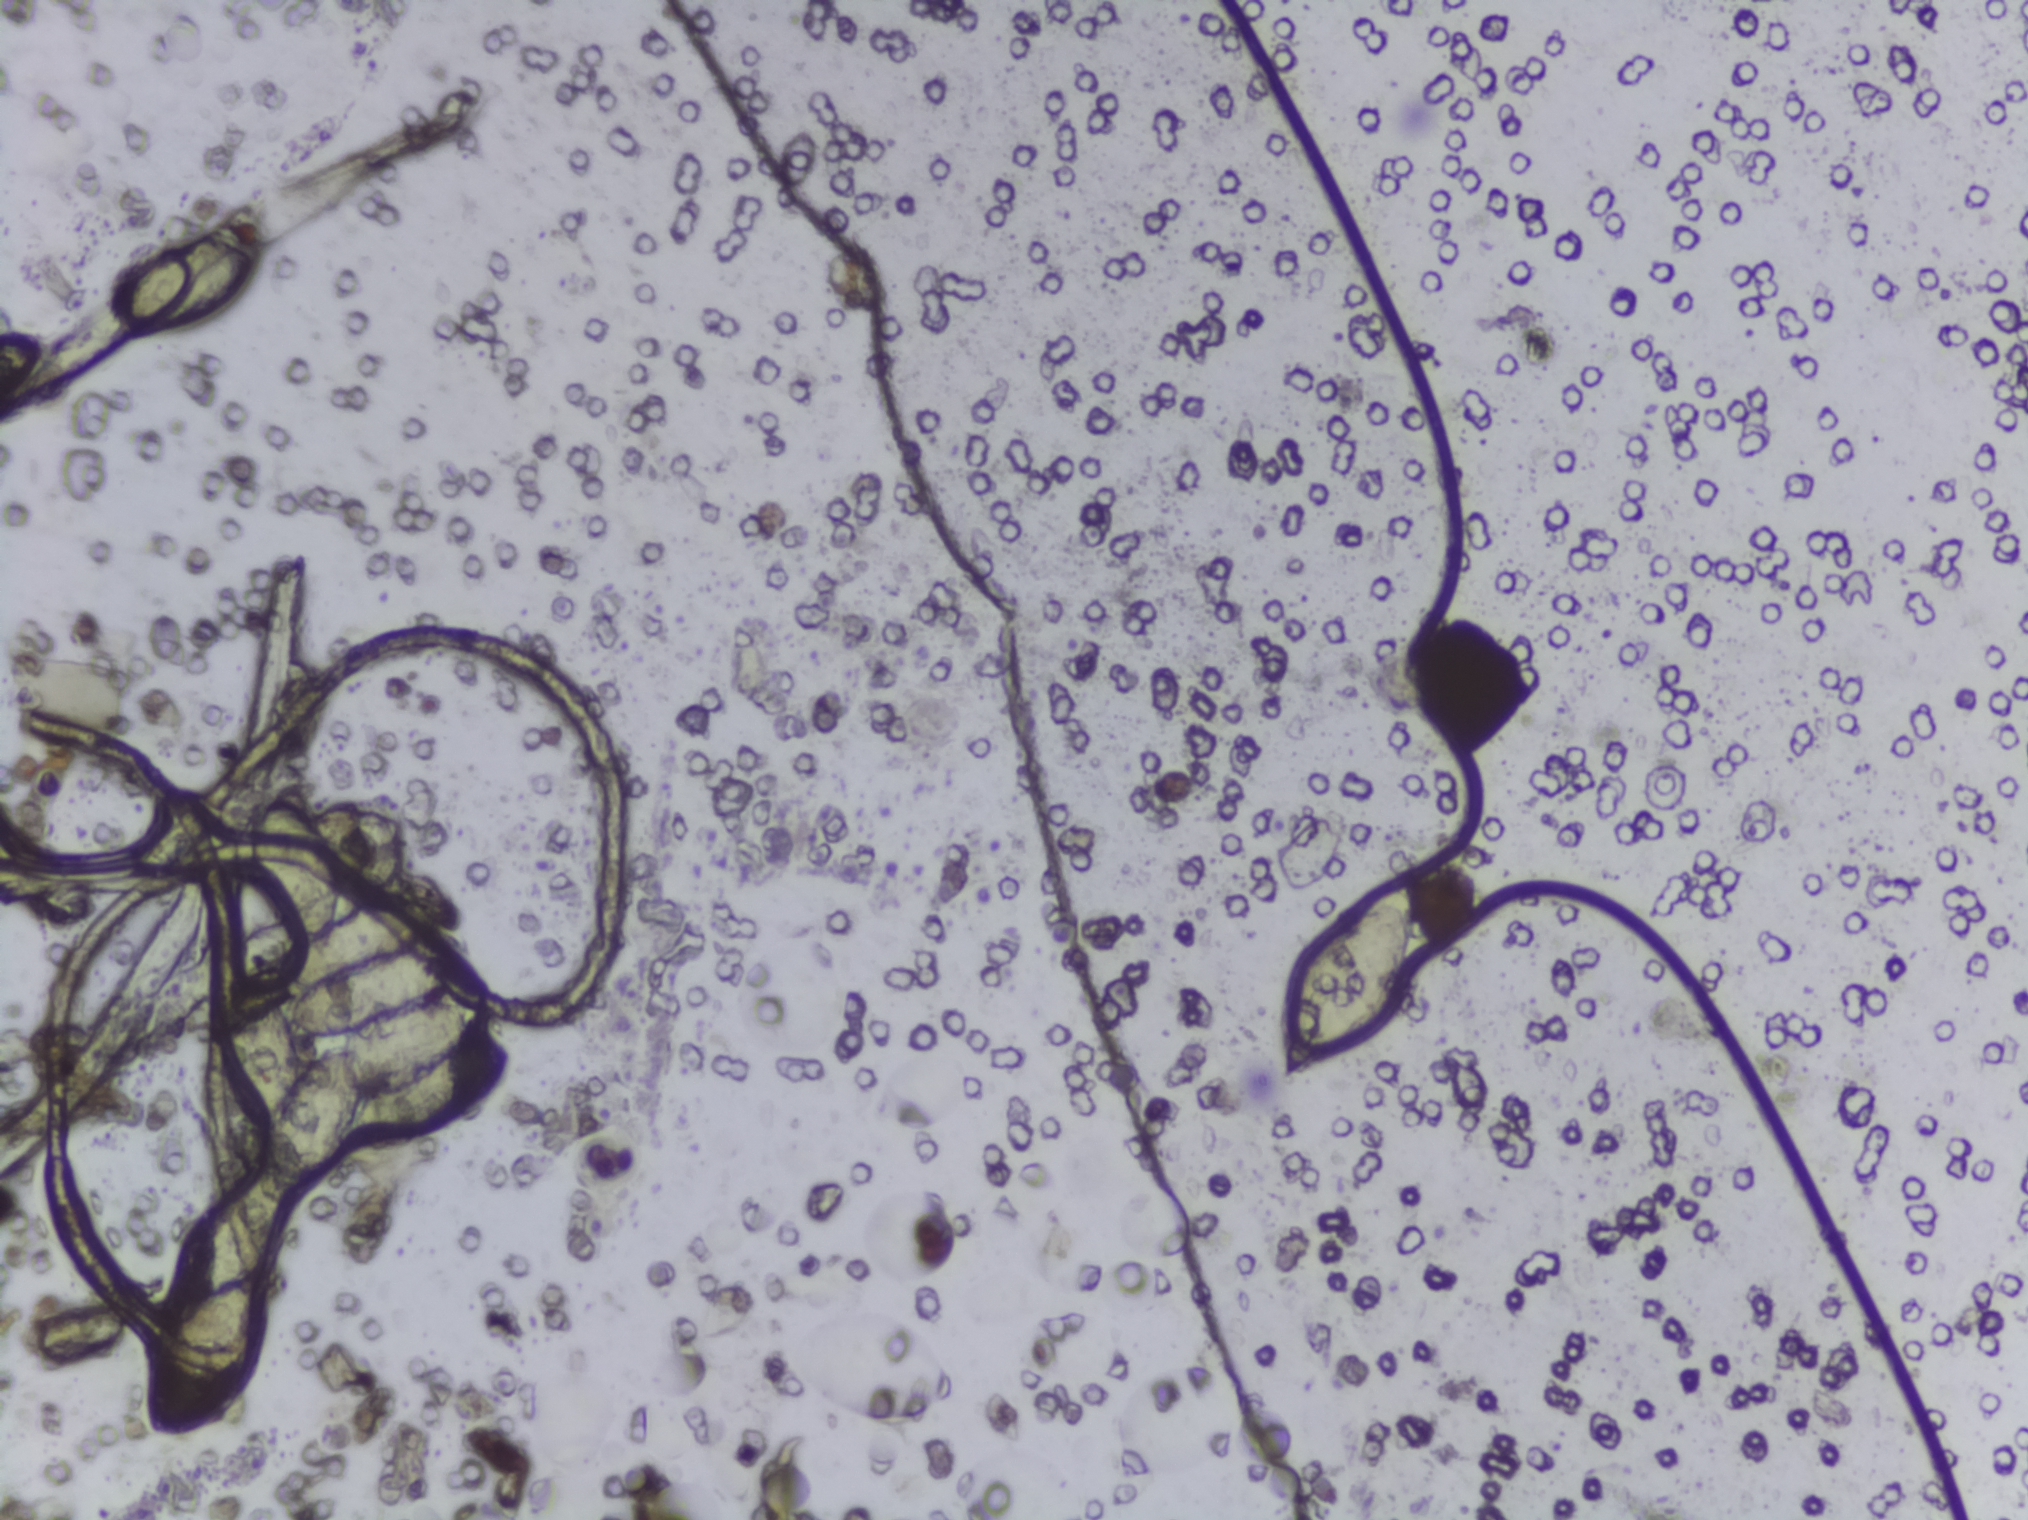
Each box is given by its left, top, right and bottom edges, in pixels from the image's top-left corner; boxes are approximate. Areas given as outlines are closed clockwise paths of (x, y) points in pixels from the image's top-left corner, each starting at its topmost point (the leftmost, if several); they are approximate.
Outlined Schistosoma egg areas, left to right:
1. outline (276, 795), (291, 799), (319, 832), (337, 870), (338, 908), (407, 898), (427, 912), (419, 937), (444, 941), (461, 954), (457, 986), (475, 988), (488, 1002), (488, 1017), (475, 1034), (499, 1035), (507, 1047), (508, 1073), (482, 1101), (414, 1142), (365, 1150), (349, 1139), (322, 1181), (290, 1202), (277, 1253), (260, 1272), (263, 1311), (255, 1356), (235, 1406), (203, 1436), (164, 1444), (151, 1435), (145, 1369), (171, 1311), (184, 1235), (233, 1185), (271, 1161), (270, 1135), (249, 1121), (222, 1076), (219, 1045), (241, 976), (300, 943), (271, 911), (254, 868), (250, 830) (a cluster of eggs)
2. box (left=1281, top=882, right=1409, bottom=1080)
Eggs that touch can end up inside the same outlined area.
Urine filter membrane photographed through a 4× microscope objective.